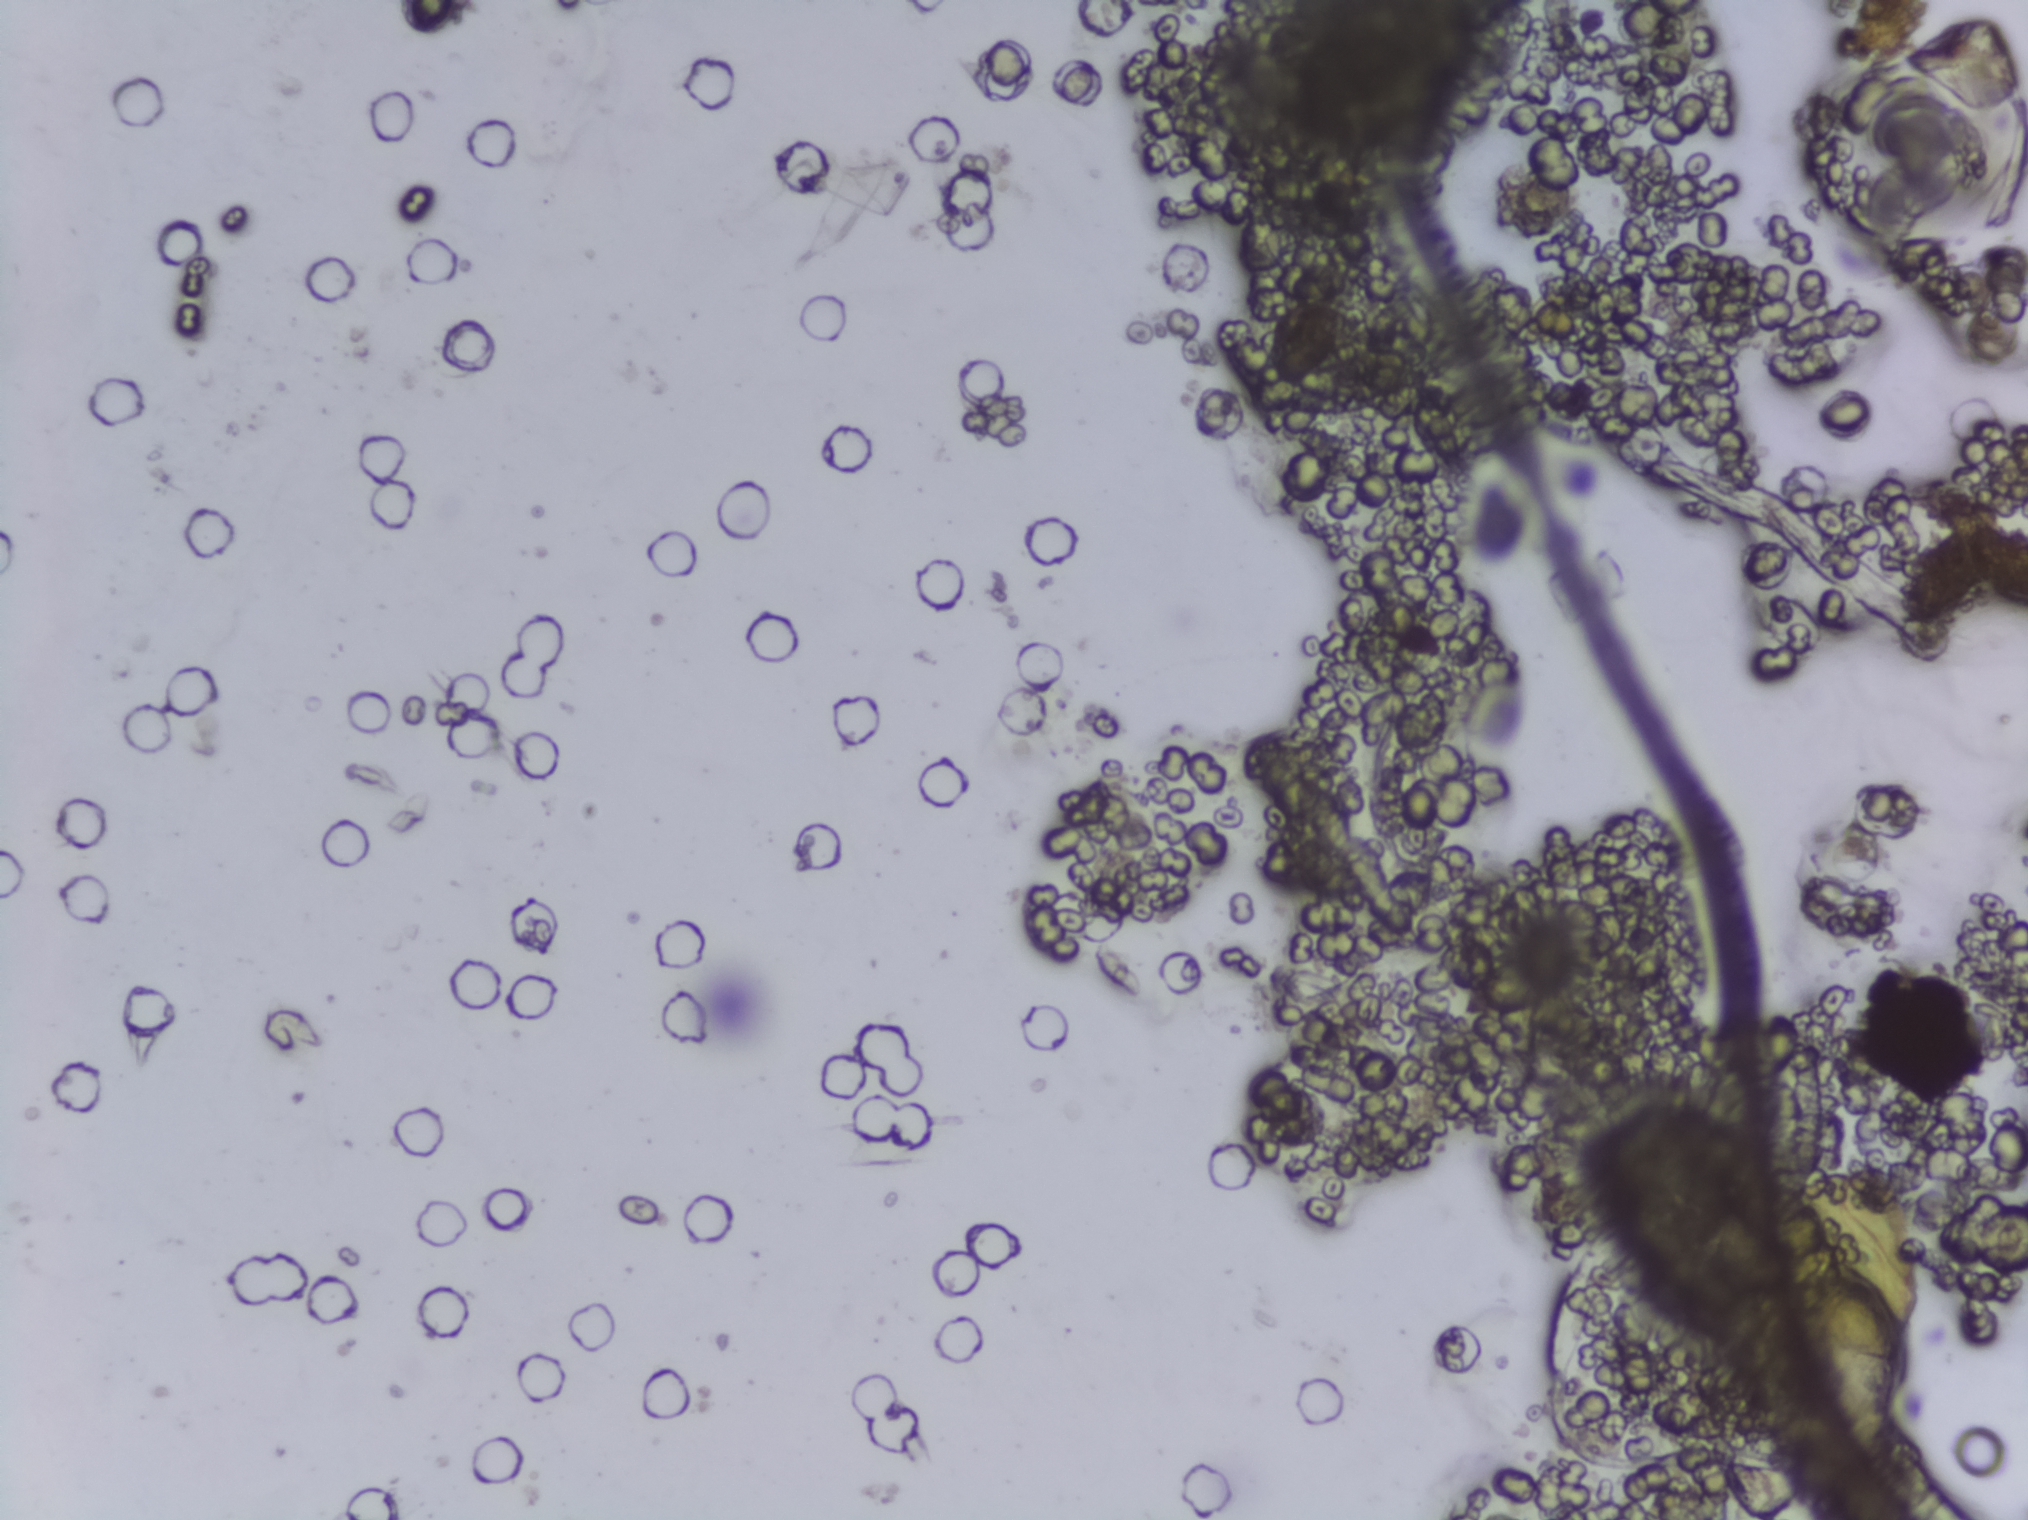
One field of view of a urine filter membrane, 4× objective, 2028 × 1520 pixels.
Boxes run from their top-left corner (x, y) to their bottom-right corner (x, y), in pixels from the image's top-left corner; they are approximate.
Findings: one area outlined as Schistosoma eggs. Location: (1804, 1238) to (1908, 1465). A single outlined area may contain several eggs. A marked egg may occasionally be S. mansoni rather than S. haematobium.